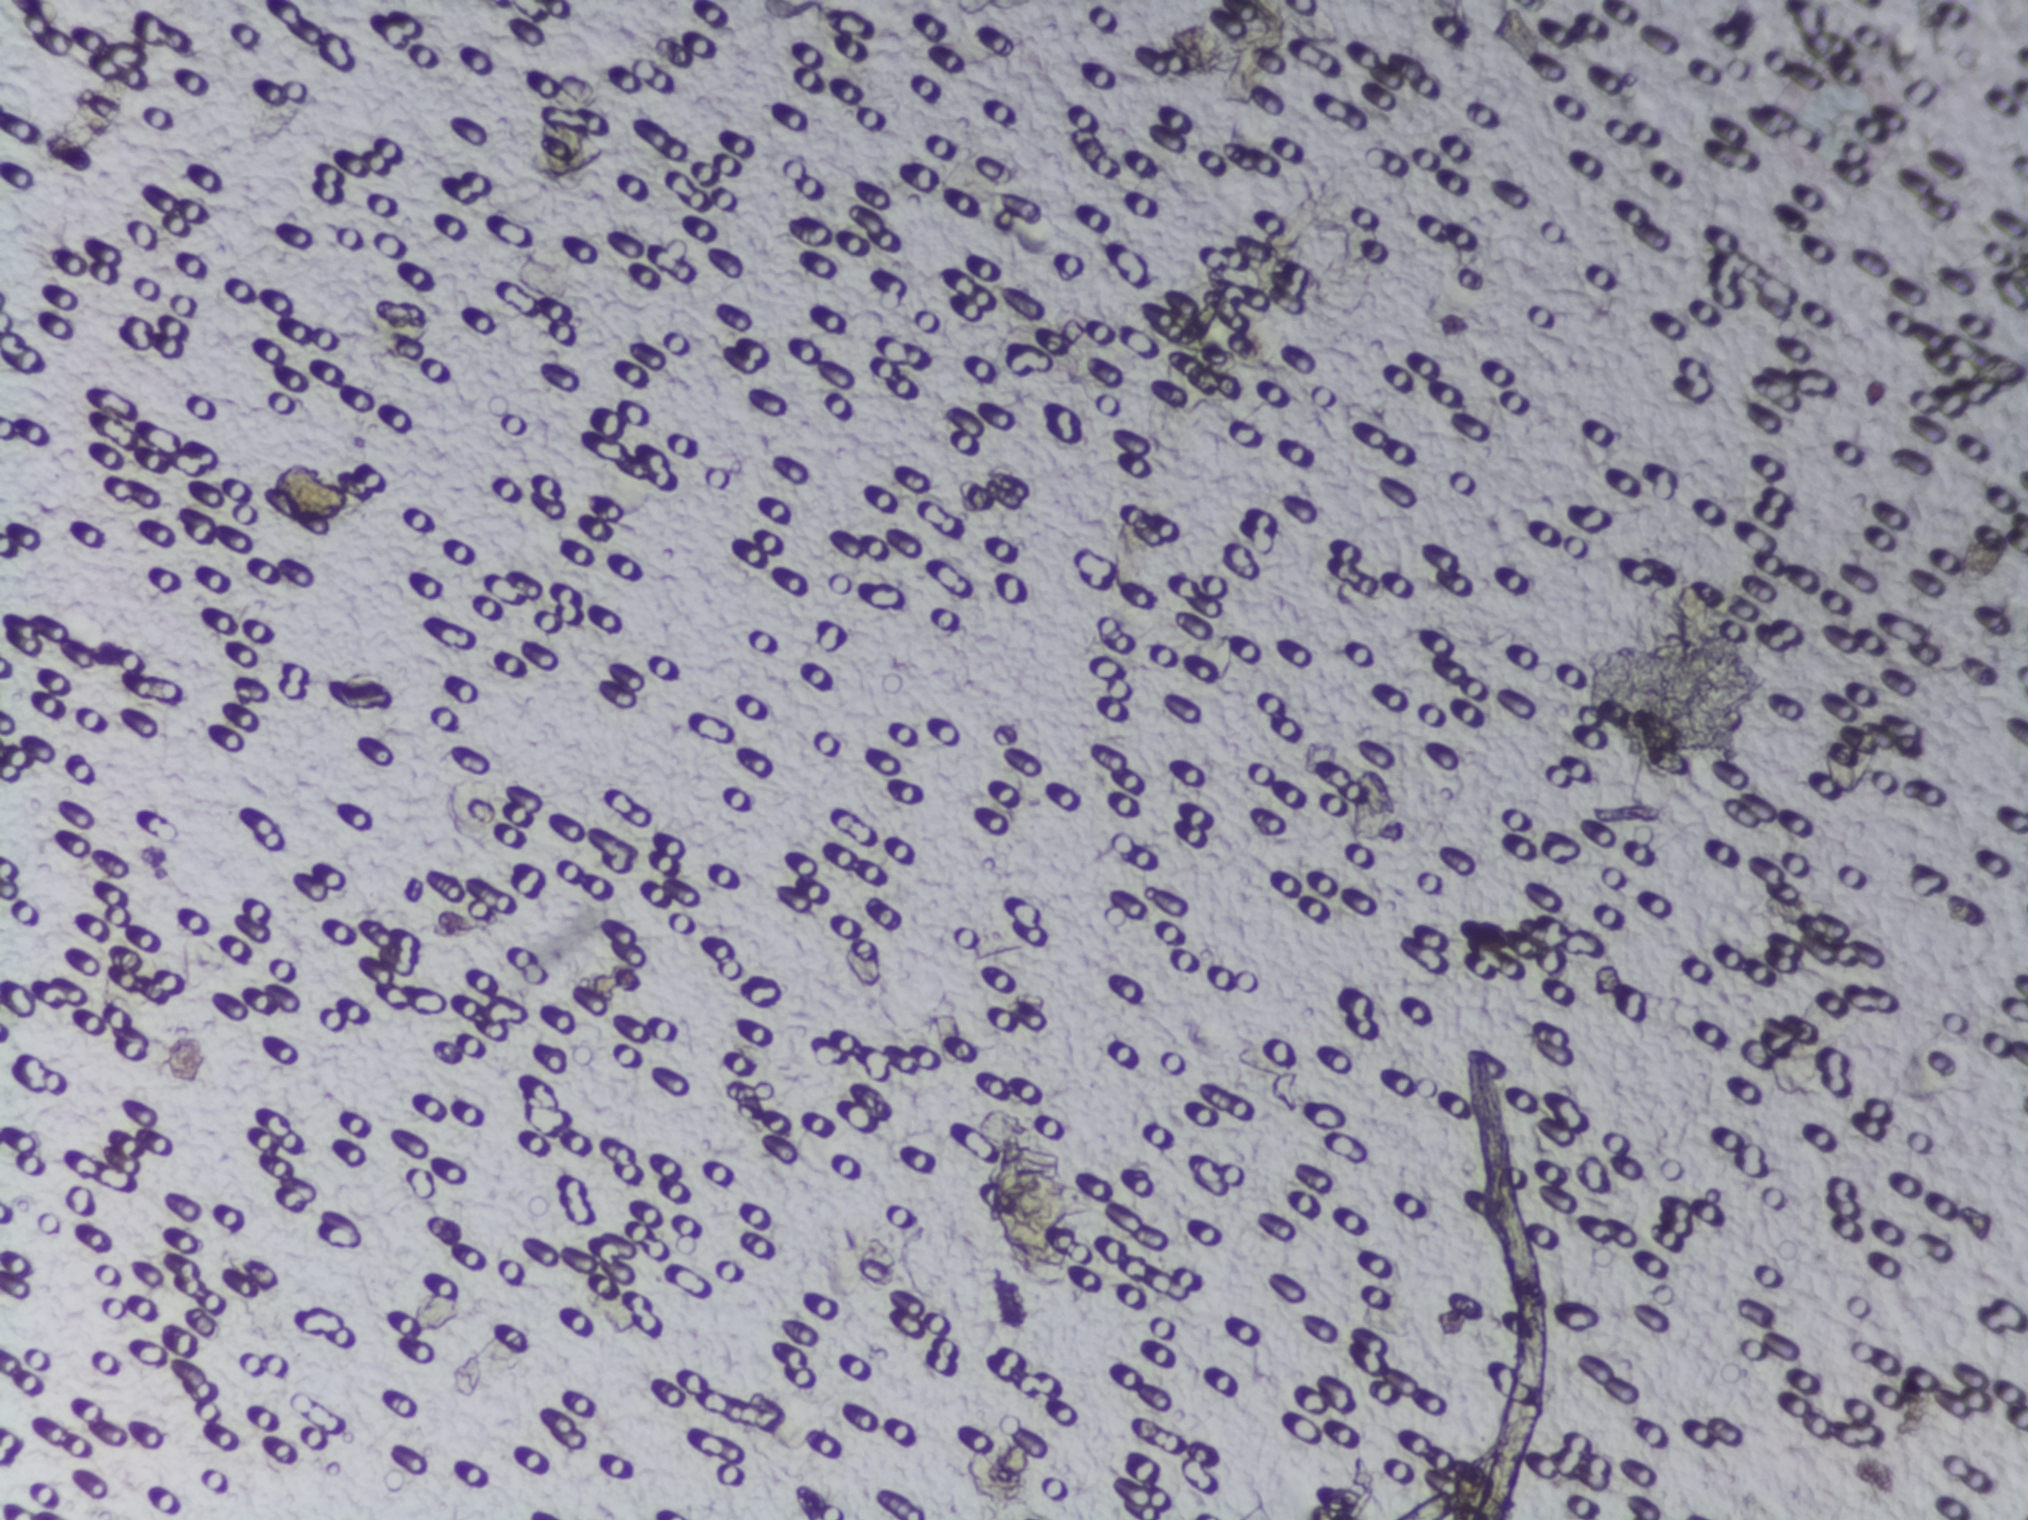
One field of view of a urine filter membrane, 4× objective, 2028 × 1520 pixels.
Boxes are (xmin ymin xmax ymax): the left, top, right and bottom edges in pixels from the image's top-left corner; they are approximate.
Schistosoma eggs, outlined areas: (xmin=991 ymin=1135 xmax=1079 ymax=1280); (xmin=1958 ymin=530 xmax=2008 ymax=586). An outlined area can hold more than one egg.